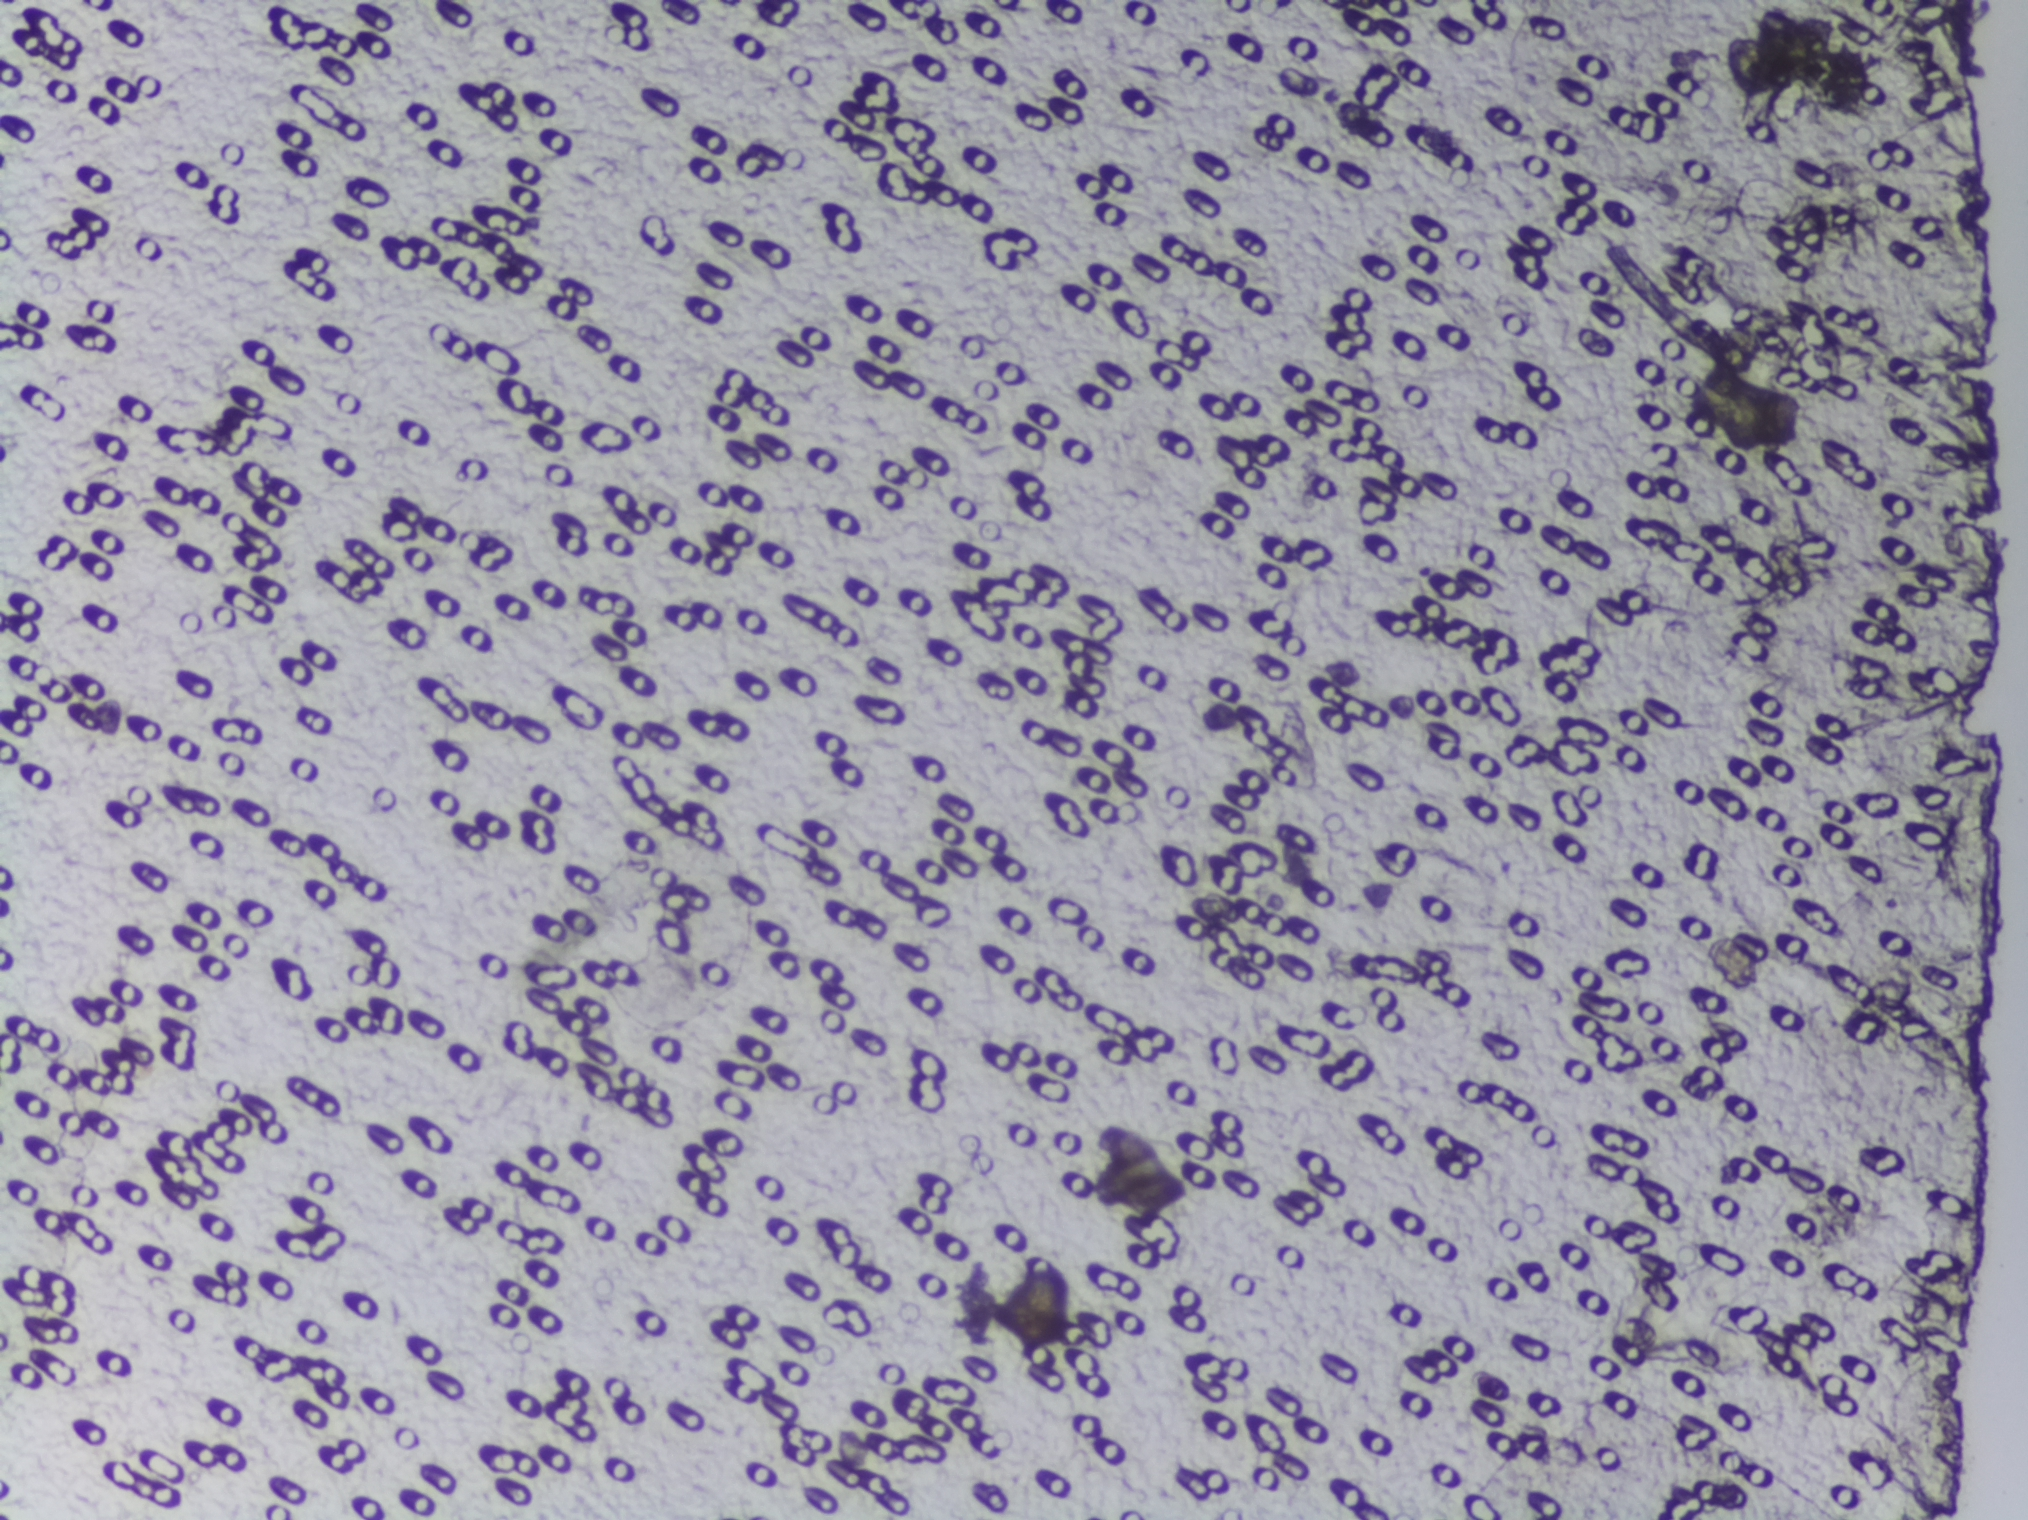
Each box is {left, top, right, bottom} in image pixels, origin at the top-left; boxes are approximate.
The expert annotation outlines Schistosoma eggs at {997, 1259, 1070, 1362} and {1681, 364, 1806, 453} (left to right). A single outlined area may contain several eggs. Any one outlined egg may, rarely, be S. mansoni rather than S. haematobium.
Urine filter membrane photographed through a 4× microscope objective. The image covers about 1.5 × 1.1 mm of the membrane.